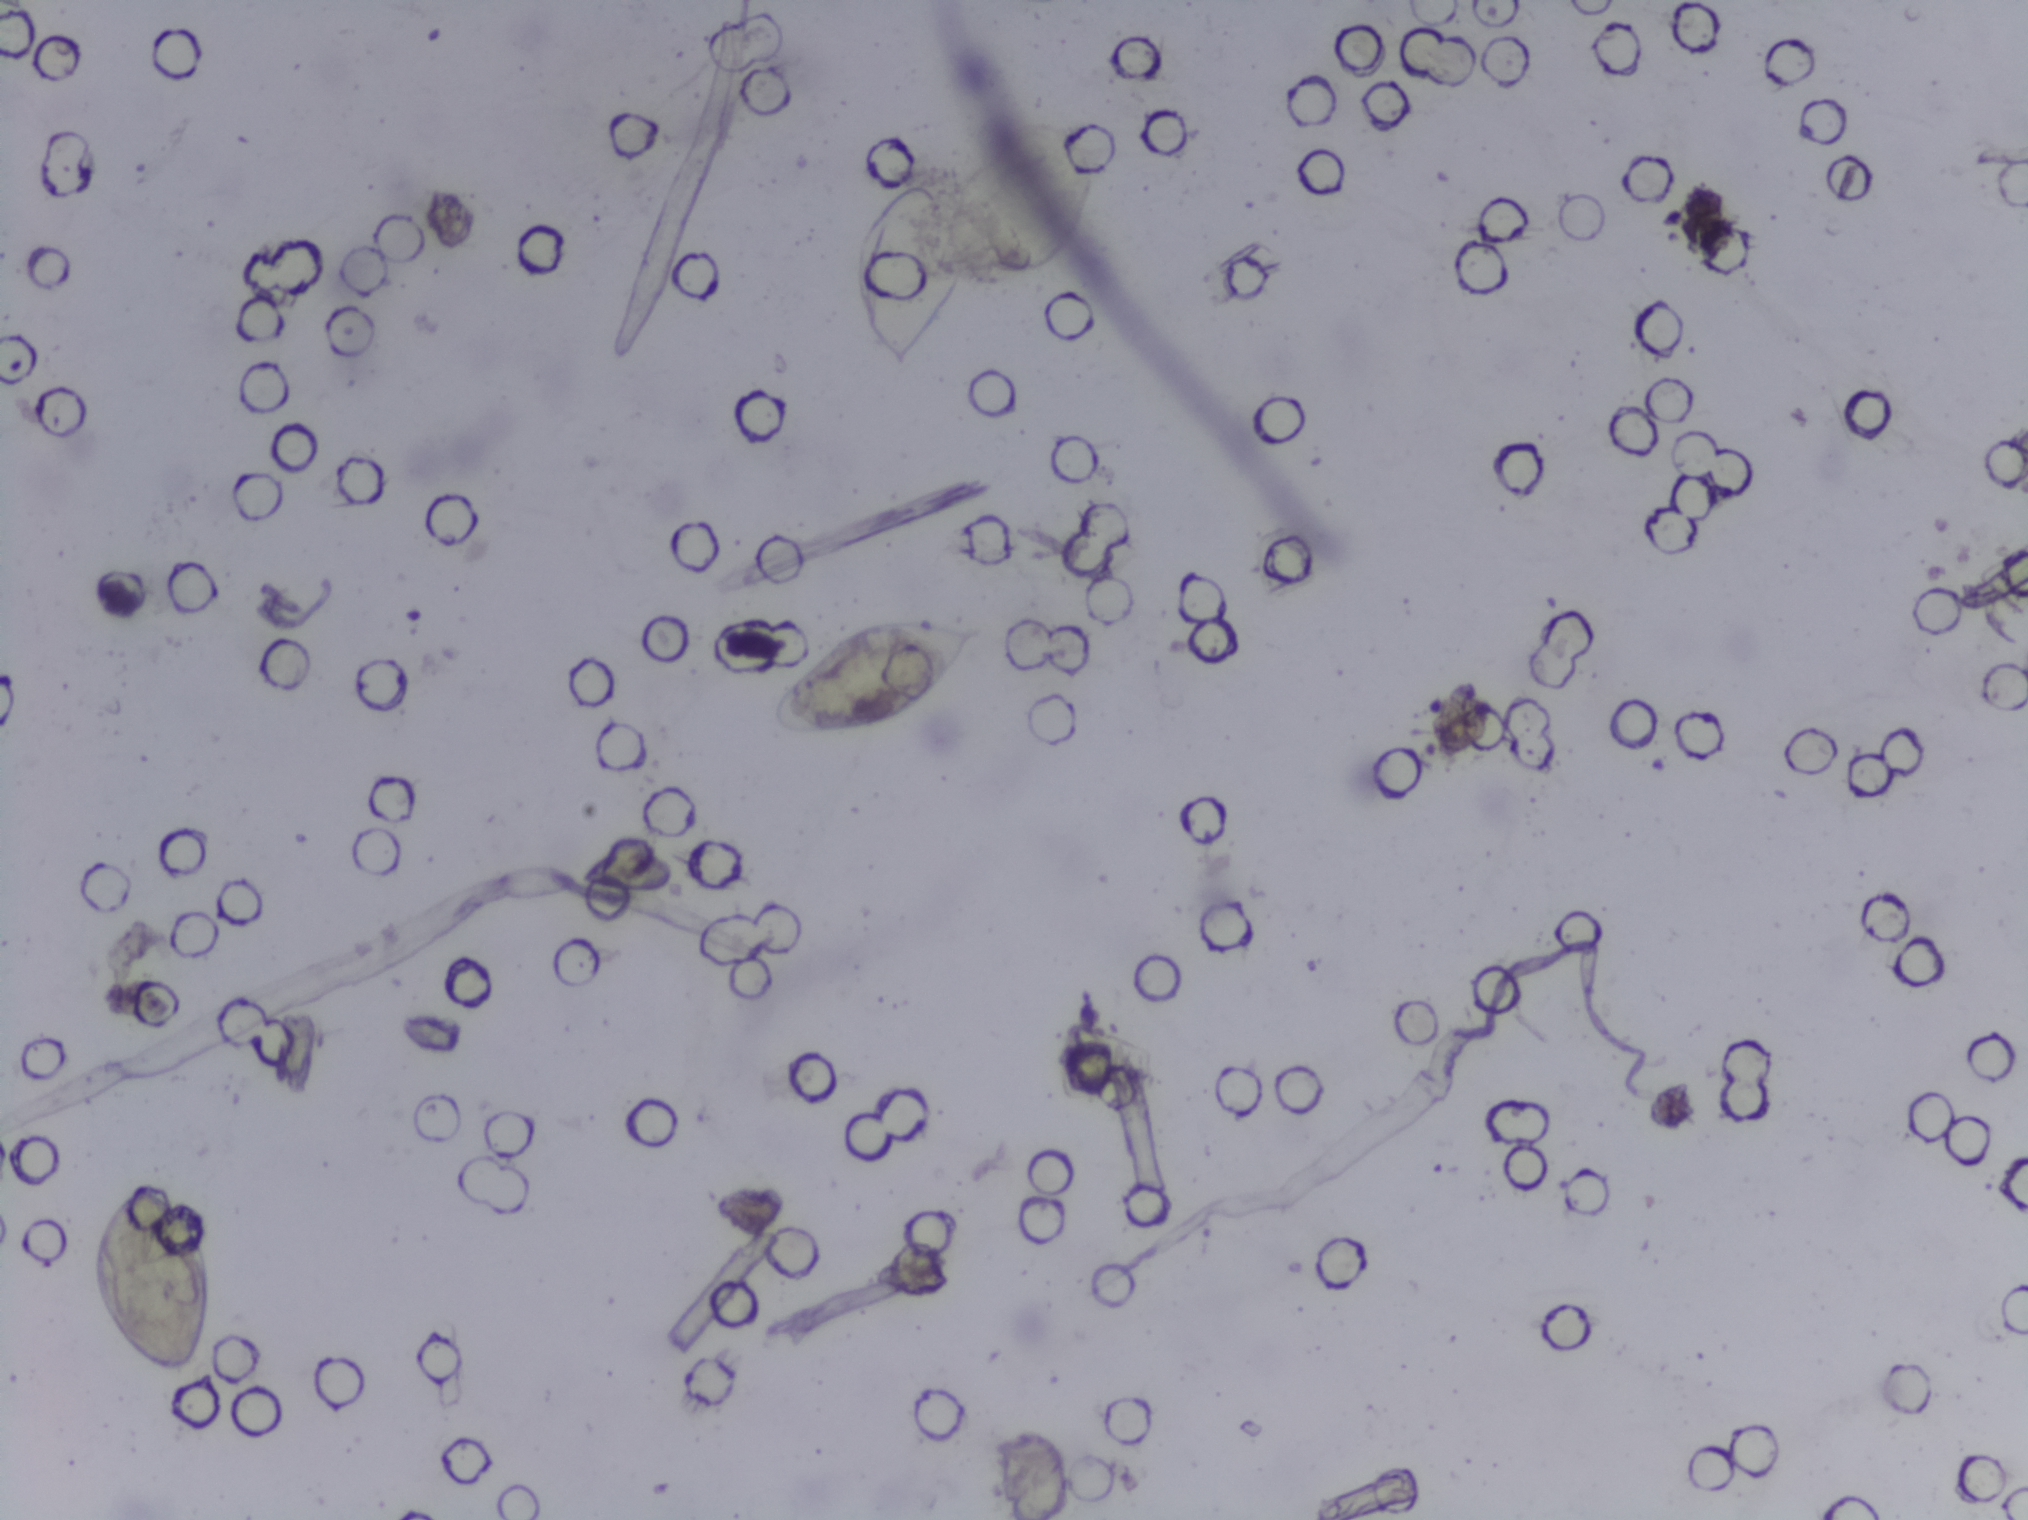
Urine filter membrane photographed through a 4× microscope objective.
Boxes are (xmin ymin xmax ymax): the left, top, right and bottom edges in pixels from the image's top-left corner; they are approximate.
Three areas of this image are outlined as Schistosoma eggs, from left to right: (xmin=90 ymin=1185 xmax=216 ymax=1375); (xmin=770 ymin=616 xmax=984 ymax=740); (xmin=853 ymin=174 xmax=968 ymax=377). An outlined area can hold more than one egg.